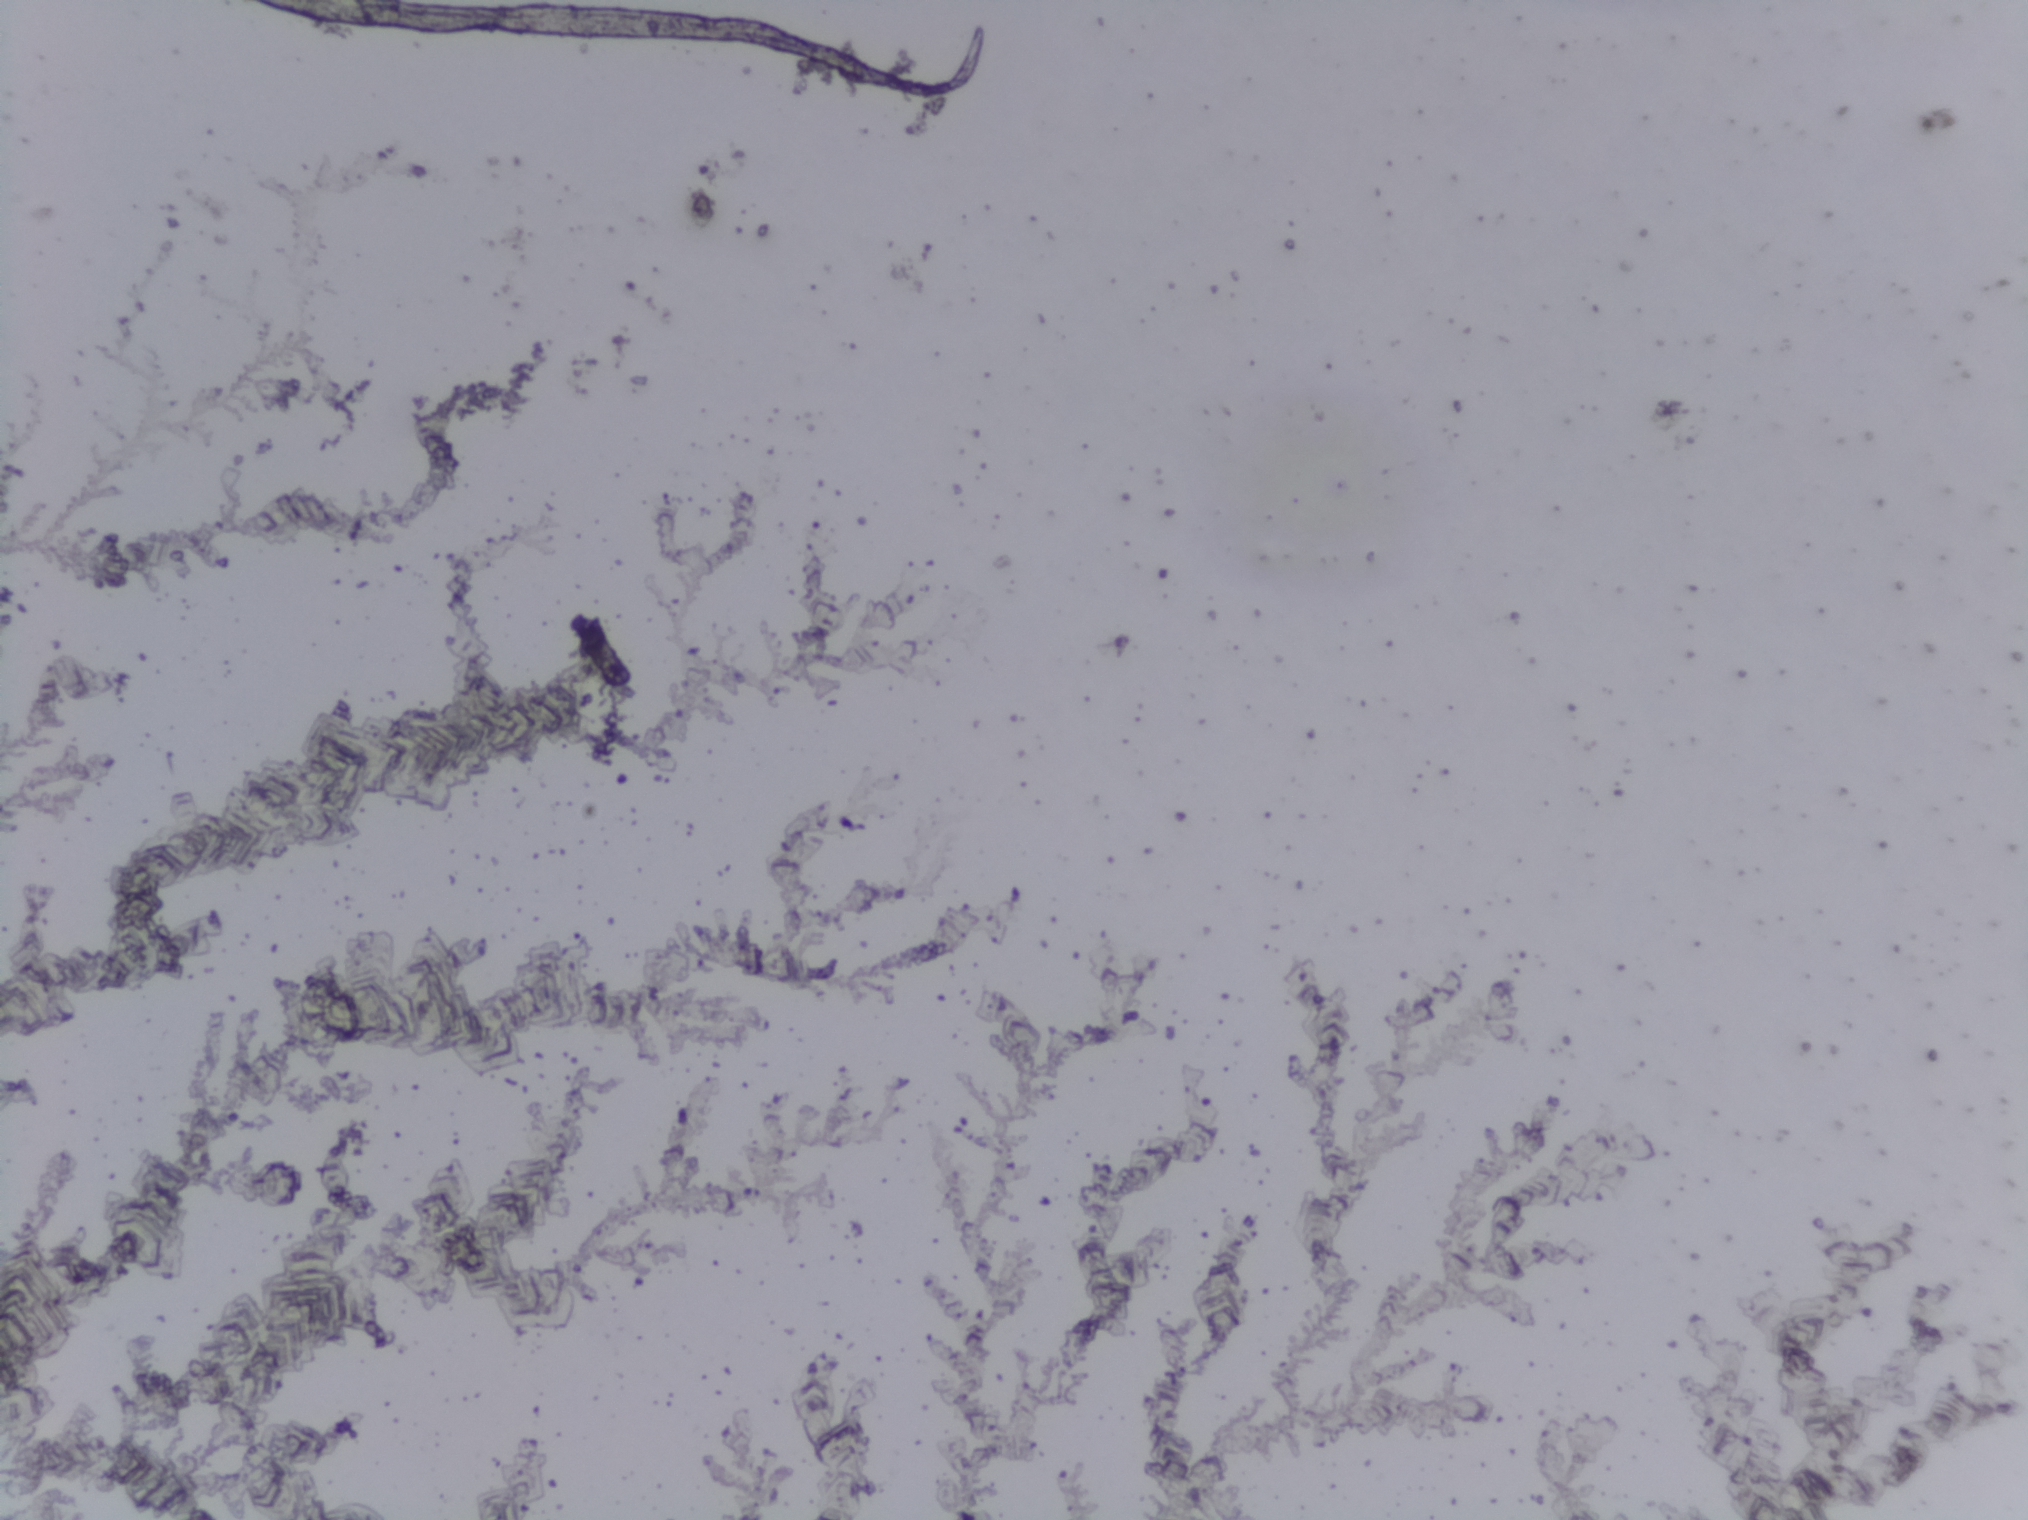
Photomicrograph of a urine filtration membrane, 4× objective.
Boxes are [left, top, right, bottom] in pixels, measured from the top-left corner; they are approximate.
No area of this image was outlined as a Schistosoma egg.